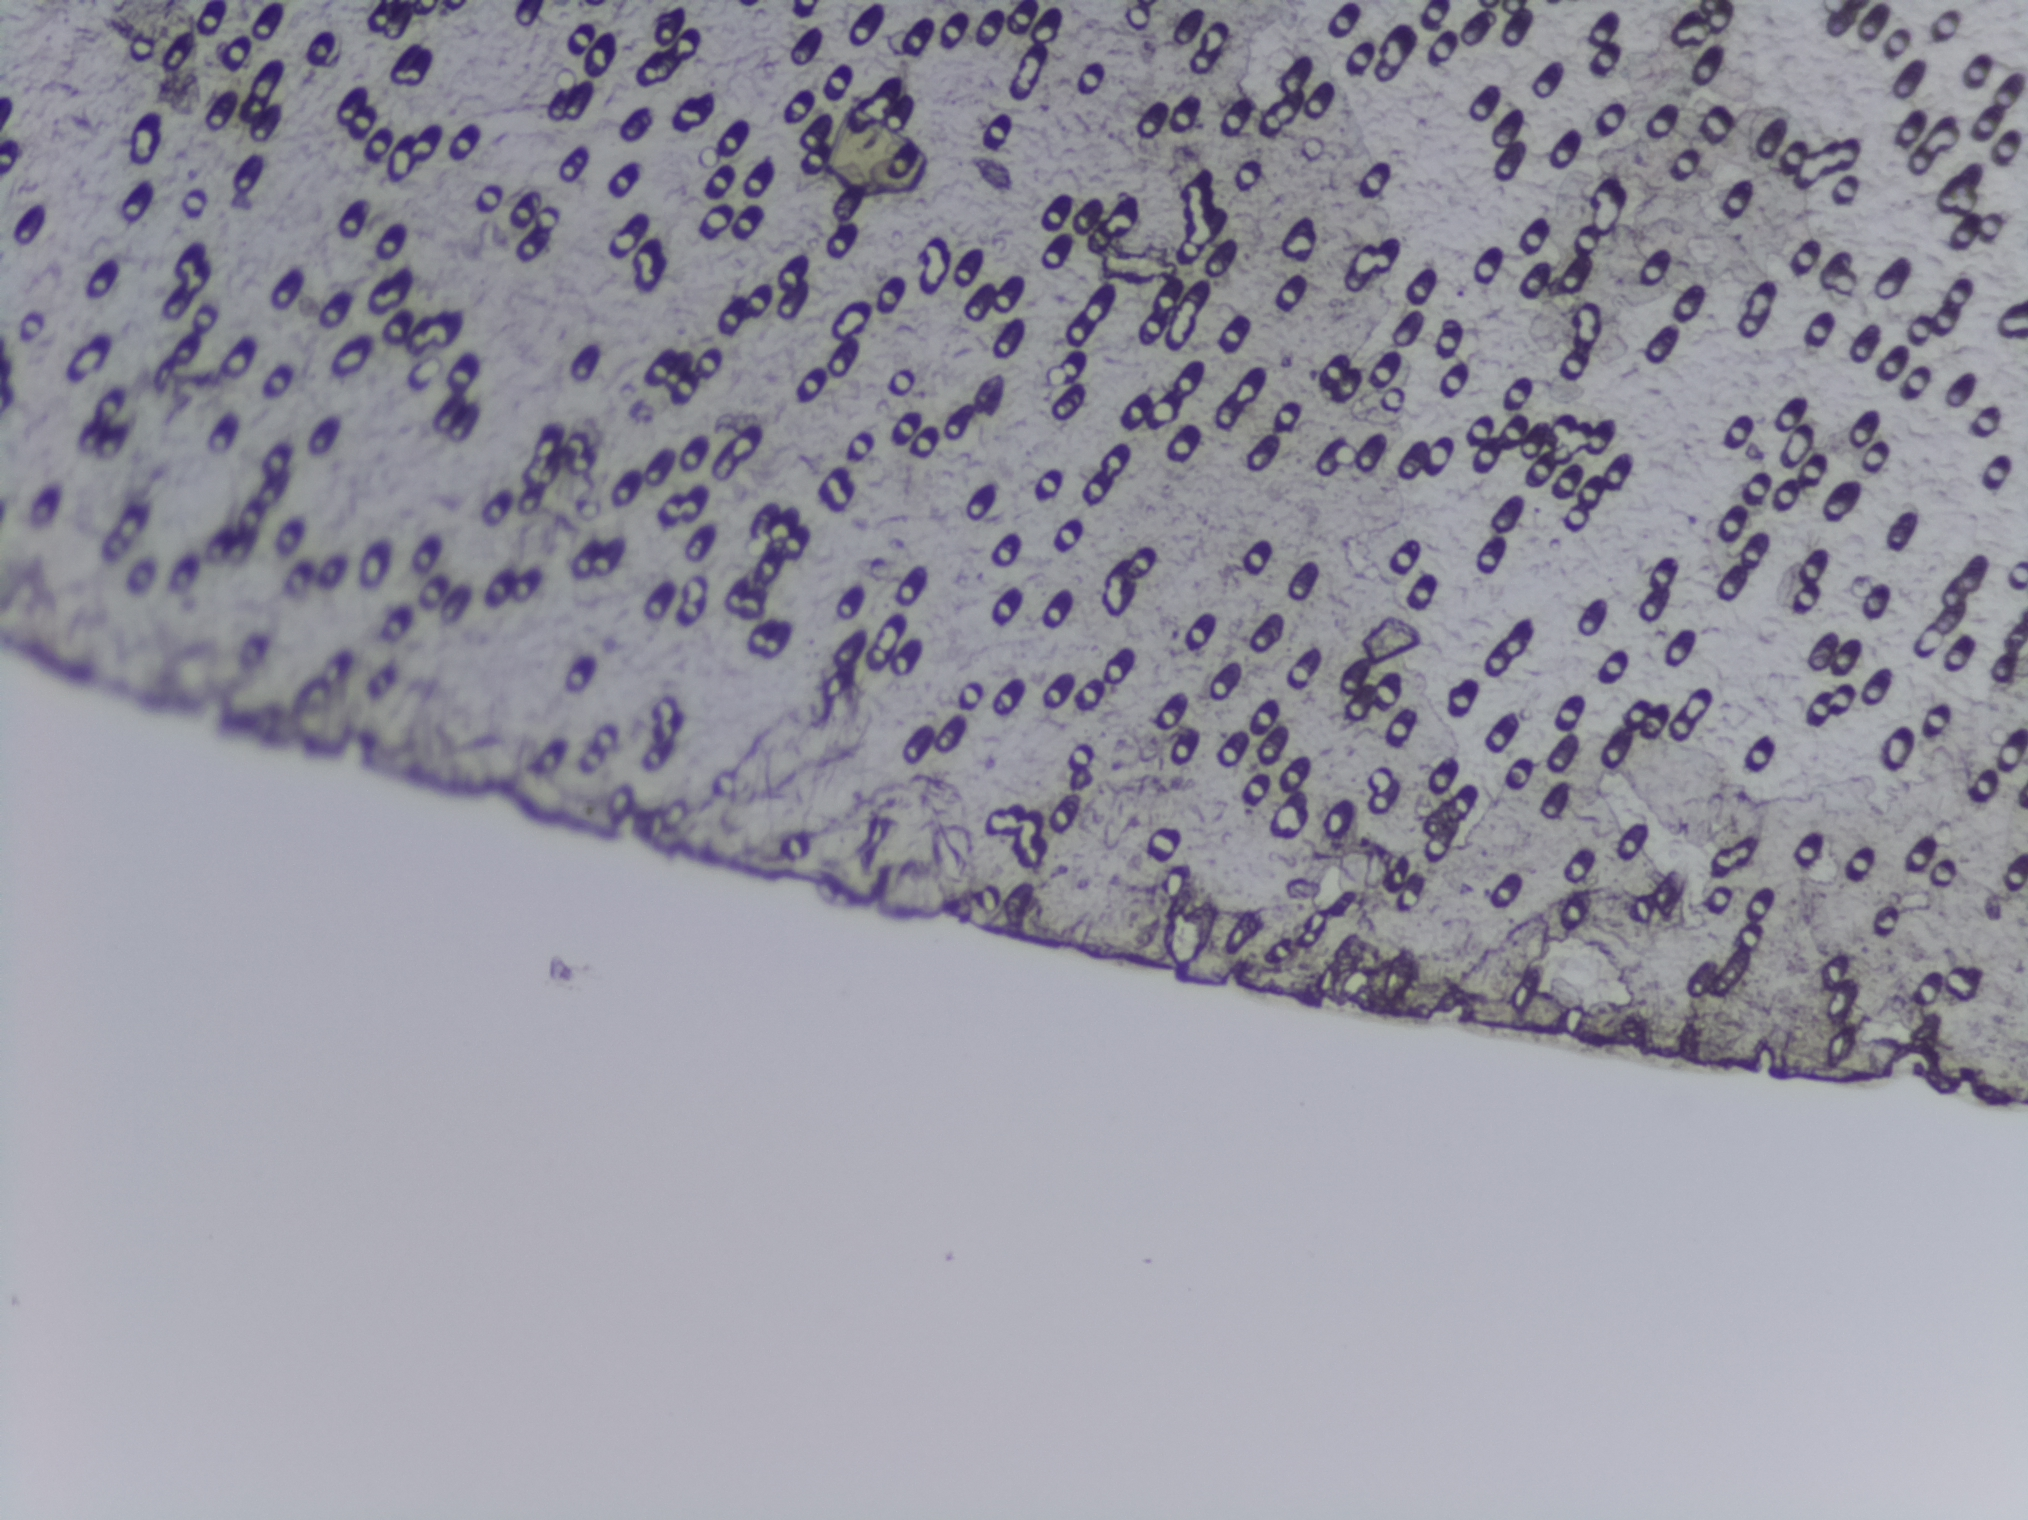
Urine filtration membrane under a 4× objective, photographed by an automated digital microscope.
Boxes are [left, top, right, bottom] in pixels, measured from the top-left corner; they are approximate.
The expert annotation marks no Schistosoma egg in this field of view.